Microscope photograph (4× objective) of a membrane that a urine sample was filtered through.
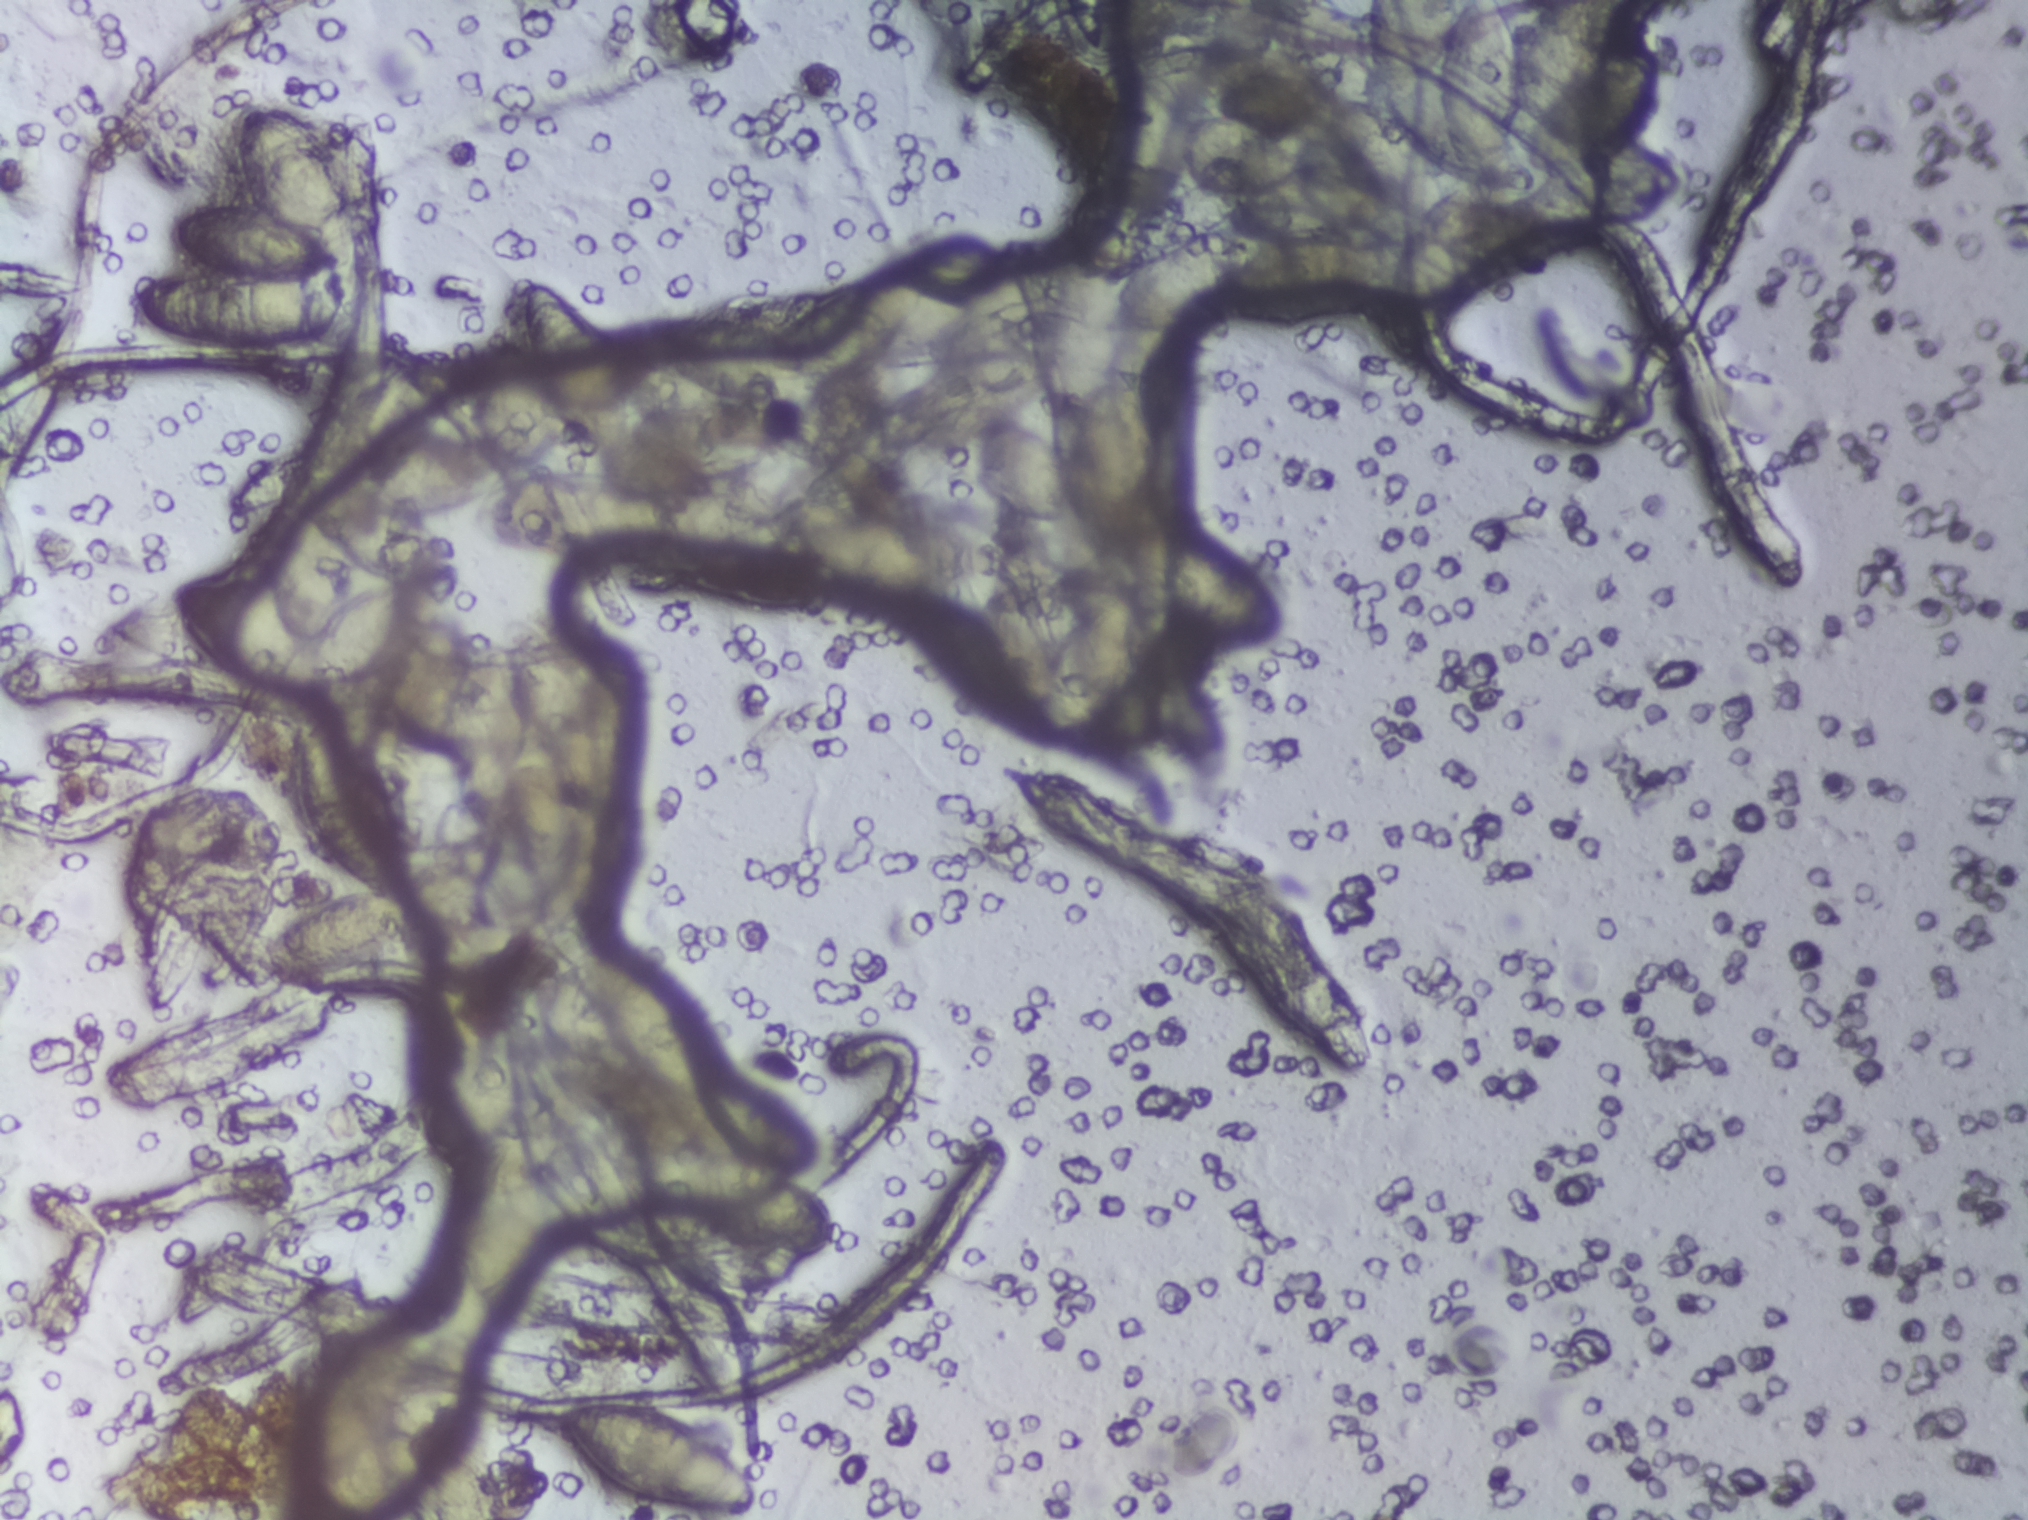
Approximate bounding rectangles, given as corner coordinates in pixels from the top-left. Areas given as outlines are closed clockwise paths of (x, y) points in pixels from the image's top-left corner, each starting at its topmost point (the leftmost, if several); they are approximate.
The expert annotation outlines Schistosoma eggs in five areas, left to right: box (x1=129, y1=99, x2=366, y2=346); outline (1226, 0), (1338, 0), (1372, 20), (1375, 0), (1499, 0), (1513, 21), (1518, 63), (1528, 36), (1562, 0), (1624, 0), (1622, 25), (1598, 58), (1654, 49), (1663, 55), (1663, 71), (1639, 125), (1616, 145), (1673, 156), (1683, 181), (1680, 200), (1641, 219), (1532, 217), (1519, 231), (1496, 229), (1480, 295), (1442, 350), (1425, 361), (1409, 361), (1390, 344), (1388, 295), (1292, 294), (1250, 314), (1159, 328), (1152, 418), (1140, 438), (1145, 484), (1123, 523), (1163, 525), (1221, 543), (1274, 608), (1273, 629), (1263, 639), (1210, 634), (1177, 614), (1163, 648), (1188, 666), (1214, 704), (1223, 758), (1223, 778), (1216, 783), (1192, 780), (1160, 754), (1132, 690), (1064, 734), (1053, 733), (1041, 715), (1013, 698), (980, 617), (980, 594), (983, 584), (999, 581), (997, 555), (1031, 522), (986, 491), (960, 444), (904, 444), (871, 492), (836, 517), (891, 515), (945, 529), (961, 543), (965, 567), (957, 578), (902, 593), (842, 588), (803, 550), (716, 545), (665, 521), (664, 536), (651, 551), (581, 556), (550, 554), (516, 541), (487, 516), (485, 501), (428, 515), (456, 575), (428, 596), (403, 595), (403, 643), (414, 627), (438, 616), (457, 621), (464, 654), (474, 642), (500, 647), (509, 620), (541, 623), (560, 642), (570, 623), (584, 623), (603, 640), (624, 692), (624, 723), (612, 738), (605, 790), (605, 802), (622, 826), (619, 863), (567, 919), (546, 917), (533, 893), (521, 912), (531, 919), (530, 939), (494, 975), (512, 1016), (516, 1105), (532, 1132), (534, 1239), (524, 1271), (492, 1310), (474, 1314), (460, 1279), (455, 1234), (458, 1183), (474, 1146), (462, 1131), (450, 1083), (469, 982), (449, 982), (439, 970), (443, 931), (454, 925), (414, 905), (404, 874), (404, 925), (365, 966), (281, 985), (264, 979), (256, 956), (298, 907), (371, 891), (324, 854), (298, 810), (301, 722), (373, 763), (390, 799), (401, 849), (431, 846), (483, 865), (510, 812), (504, 810), (490, 835), (469, 831), (453, 780), (460, 749), (445, 739), (442, 718), (424, 740), (398, 736), (389, 680), (400, 648), (382, 669), (346, 685), (345, 711), (308, 712), (248, 688), (193, 651), (177, 622), (173, 579), (230, 575), (260, 587), (263, 523), (294, 491), (297, 460), (395, 435), (441, 433), (510, 443), (526, 461), (523, 476), (613, 485), (645, 494), (658, 509), (675, 496), (722, 496), (748, 444), (653, 439), (641, 433), (646, 417), (633, 402), (632, 468), (600, 463), (550, 415), (534, 422), (486, 420), (486, 365), (519, 343), (517, 303), (522, 287), (533, 280), (545, 279), (593, 304), (615, 345), (616, 337), (632, 338), (639, 325), (663, 316), (743, 321), (804, 356), (820, 397), (856, 392), (873, 398), (880, 411), (957, 357), (933, 342), (897, 360), (863, 362), (851, 351), (856, 315), (884, 269), (950, 233), (991, 239), (989, 276), (1013, 261), (1047, 253), (1046, 262), (1057, 271), (1076, 213), (1107, 195), (1119, 195), (1131, 207), (1138, 270), (1193, 239), (1233, 226), (1264, 230), (1246, 217), (1236, 197), (1209, 186), (1189, 141), (1172, 178), (1145, 207), (1128, 201), (1120, 173), (1122, 127), (1138, 87), (1170, 30), (1187, 24), (1200, 27), (1225, 53), (1205, 114), (1241, 114), (1302, 147), (1312, 169), (1351, 176), (1337, 157), (1326, 116), (1320, 67), (1327, 58), (1243, 38), (1226, 18) (a cluster of eggs; reaching the top edge of the frame); box (x1=275, y1=1319, x2=500, y2=1519) (reaching the bottom edge of the frame); box (x1=548, y1=1397, x2=755, y2=1518); box (x1=585, y1=951, x2=832, y2=1248). Eggs that touch can end up inside the same outlined area.